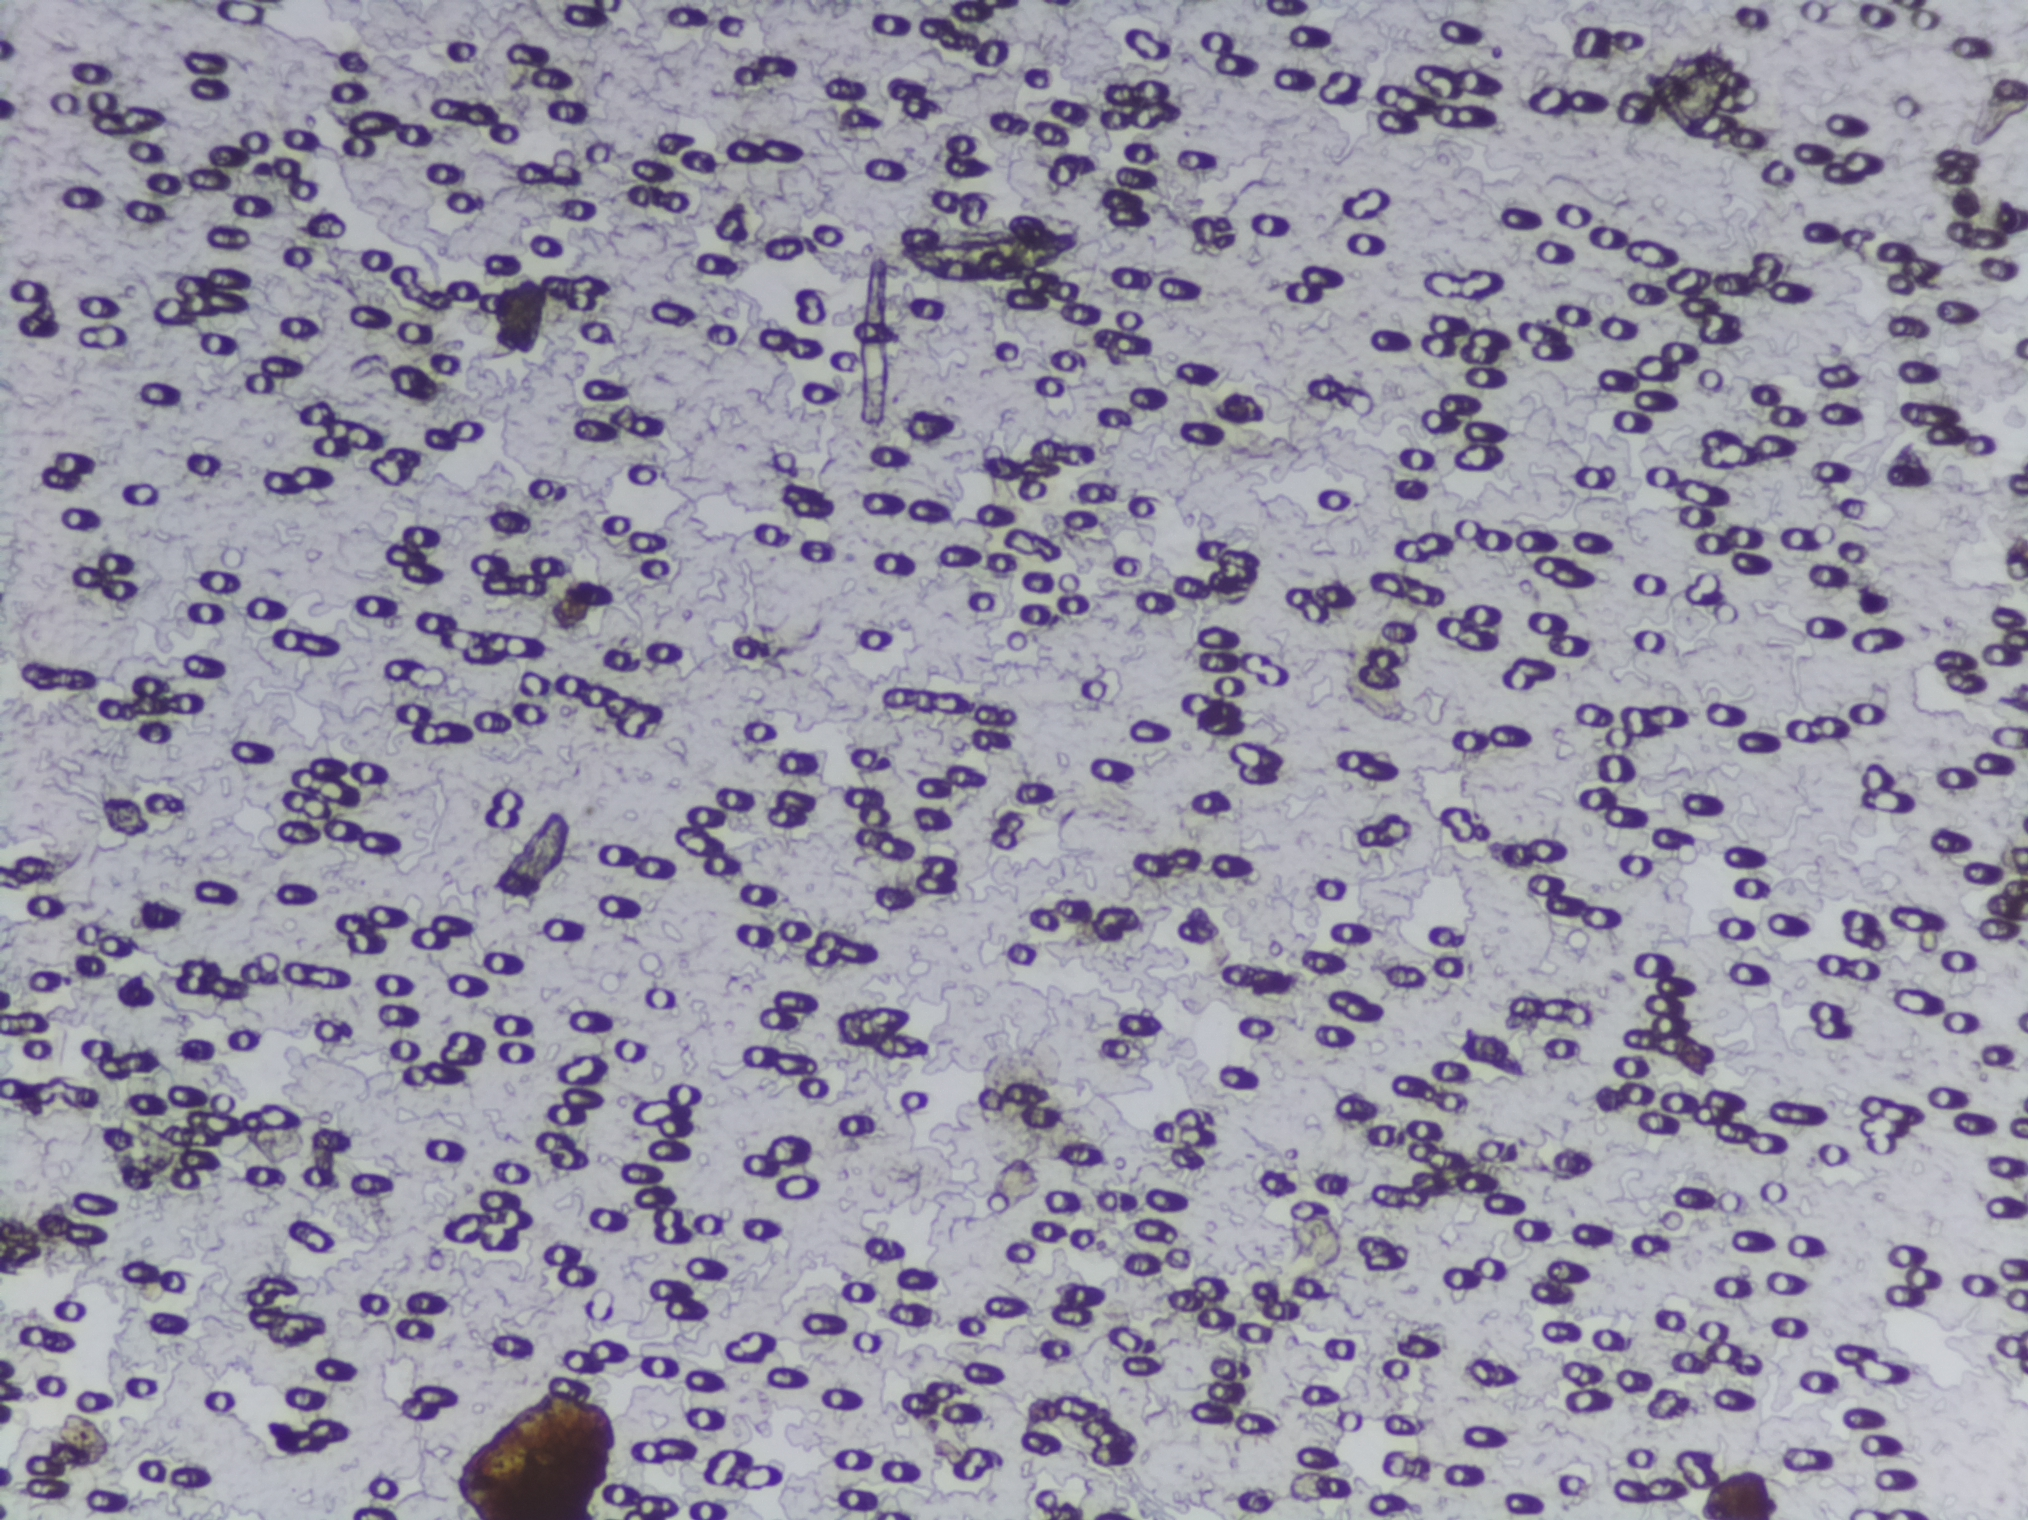
Photograph from an automated digital microscope: urine filter membrane, 4× objective. The image covers about 1.5 × 1.1 mm of the membrane.
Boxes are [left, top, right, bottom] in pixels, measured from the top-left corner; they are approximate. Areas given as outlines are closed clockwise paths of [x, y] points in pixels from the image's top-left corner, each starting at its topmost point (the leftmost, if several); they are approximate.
The expert annotation marks no Schistosoma egg in this field of view.